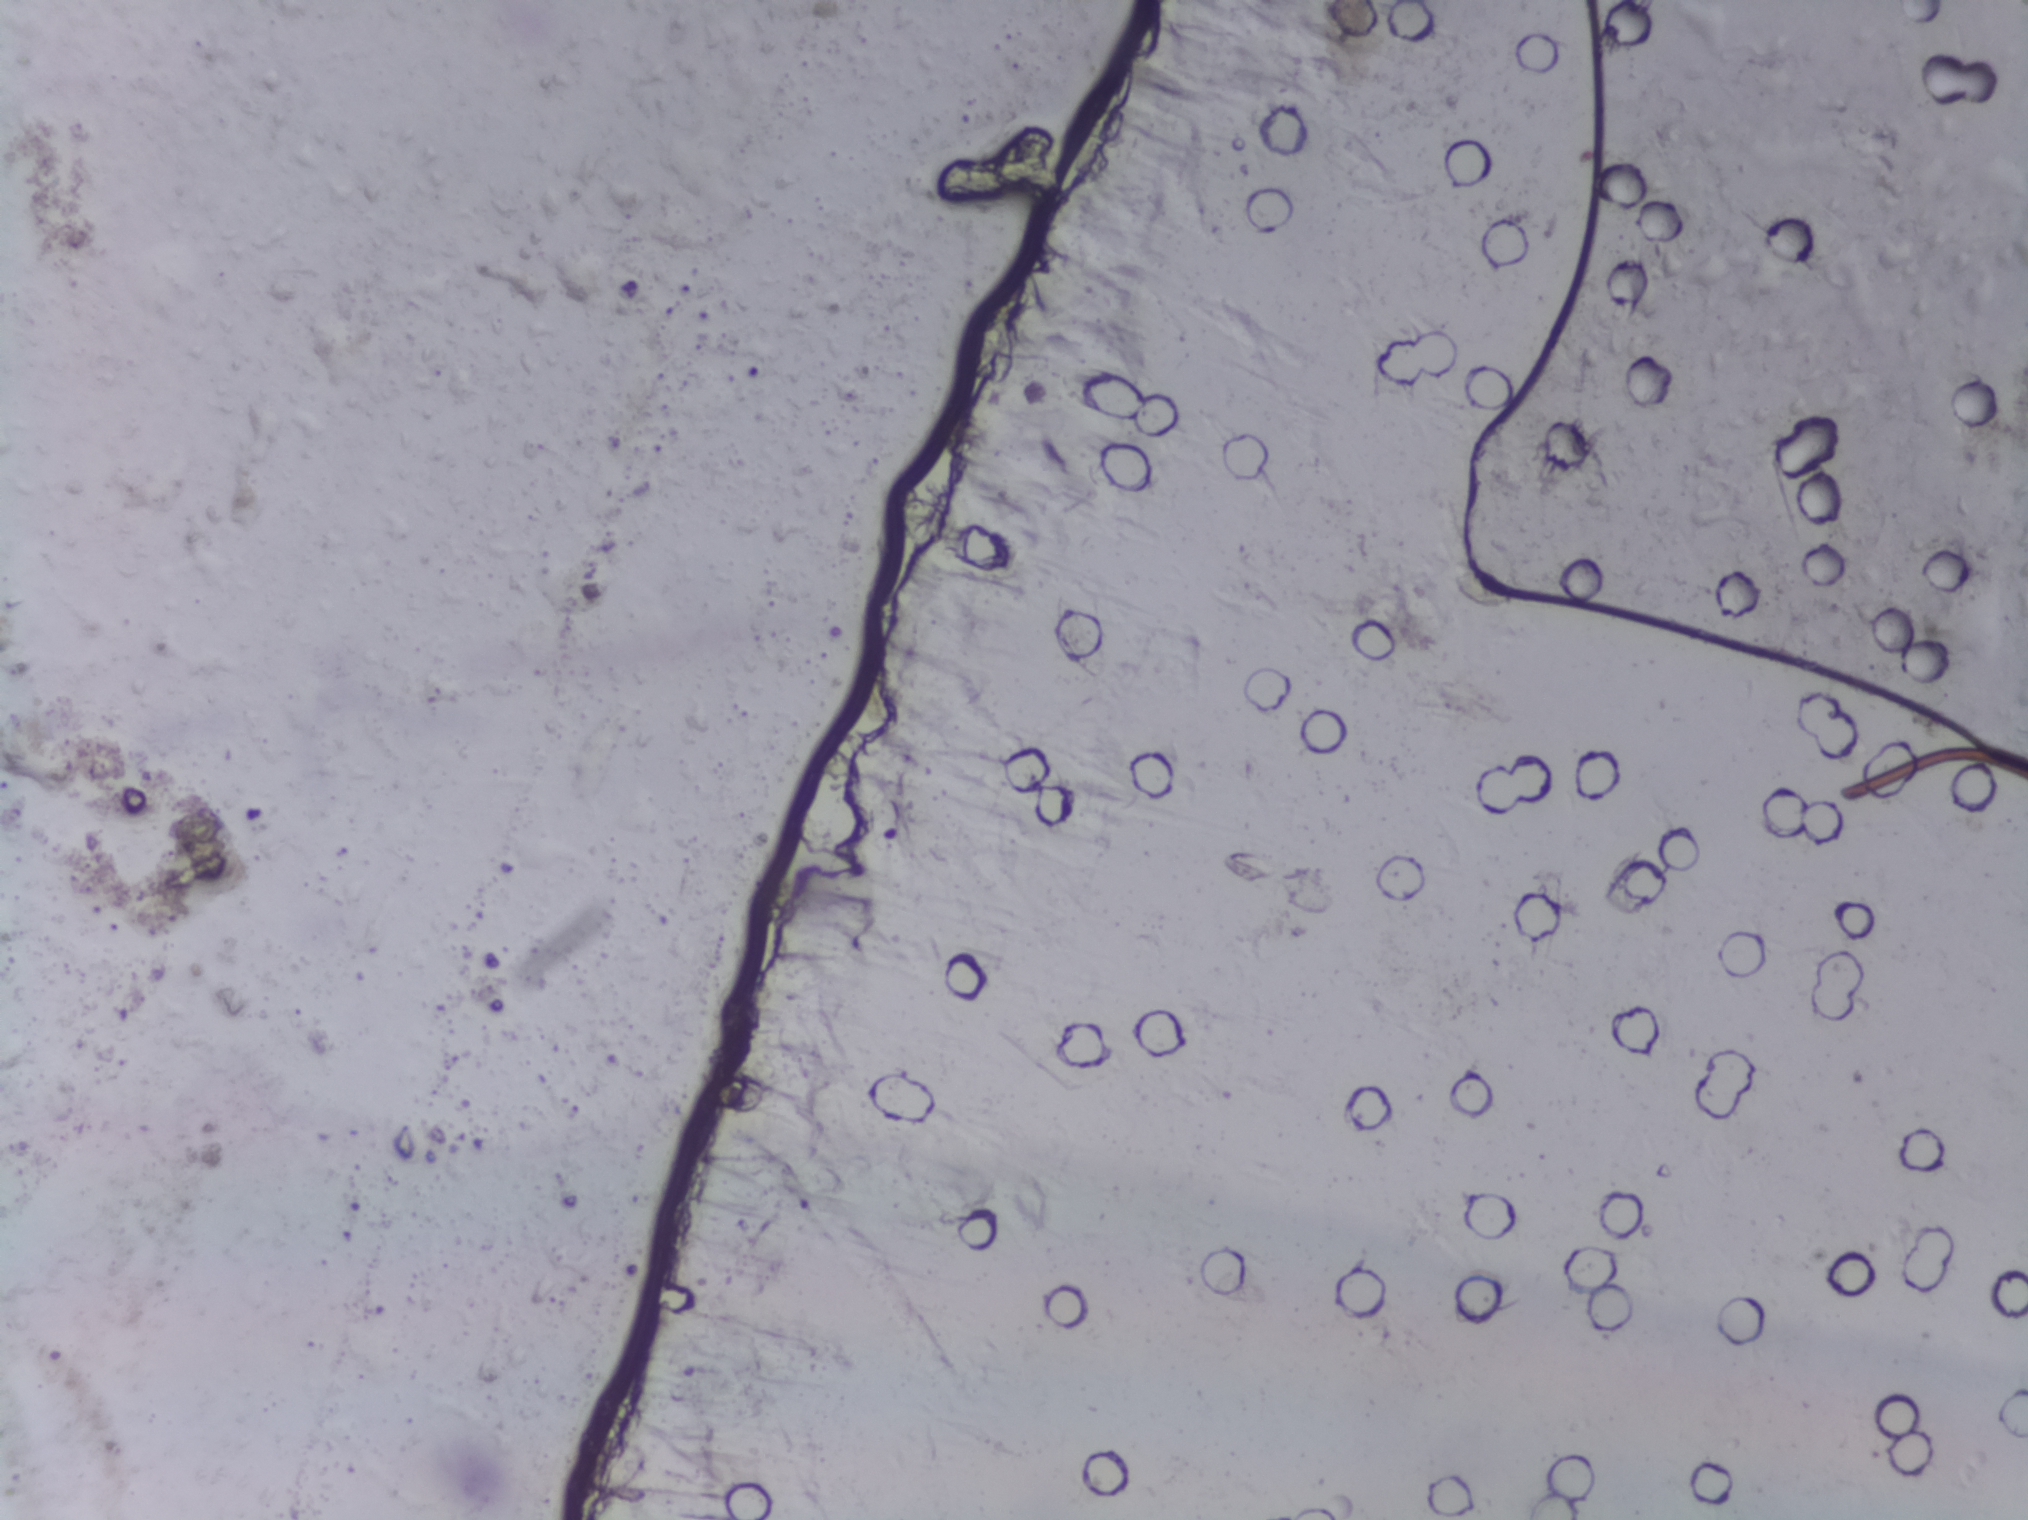
Urine filtration membrane under a 4× objective, photographed by an automated digital microscope. The image covers about 1.5 × 1.1 mm of the membrane.
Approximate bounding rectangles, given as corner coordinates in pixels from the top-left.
Schistosoma eggs: none outlined.